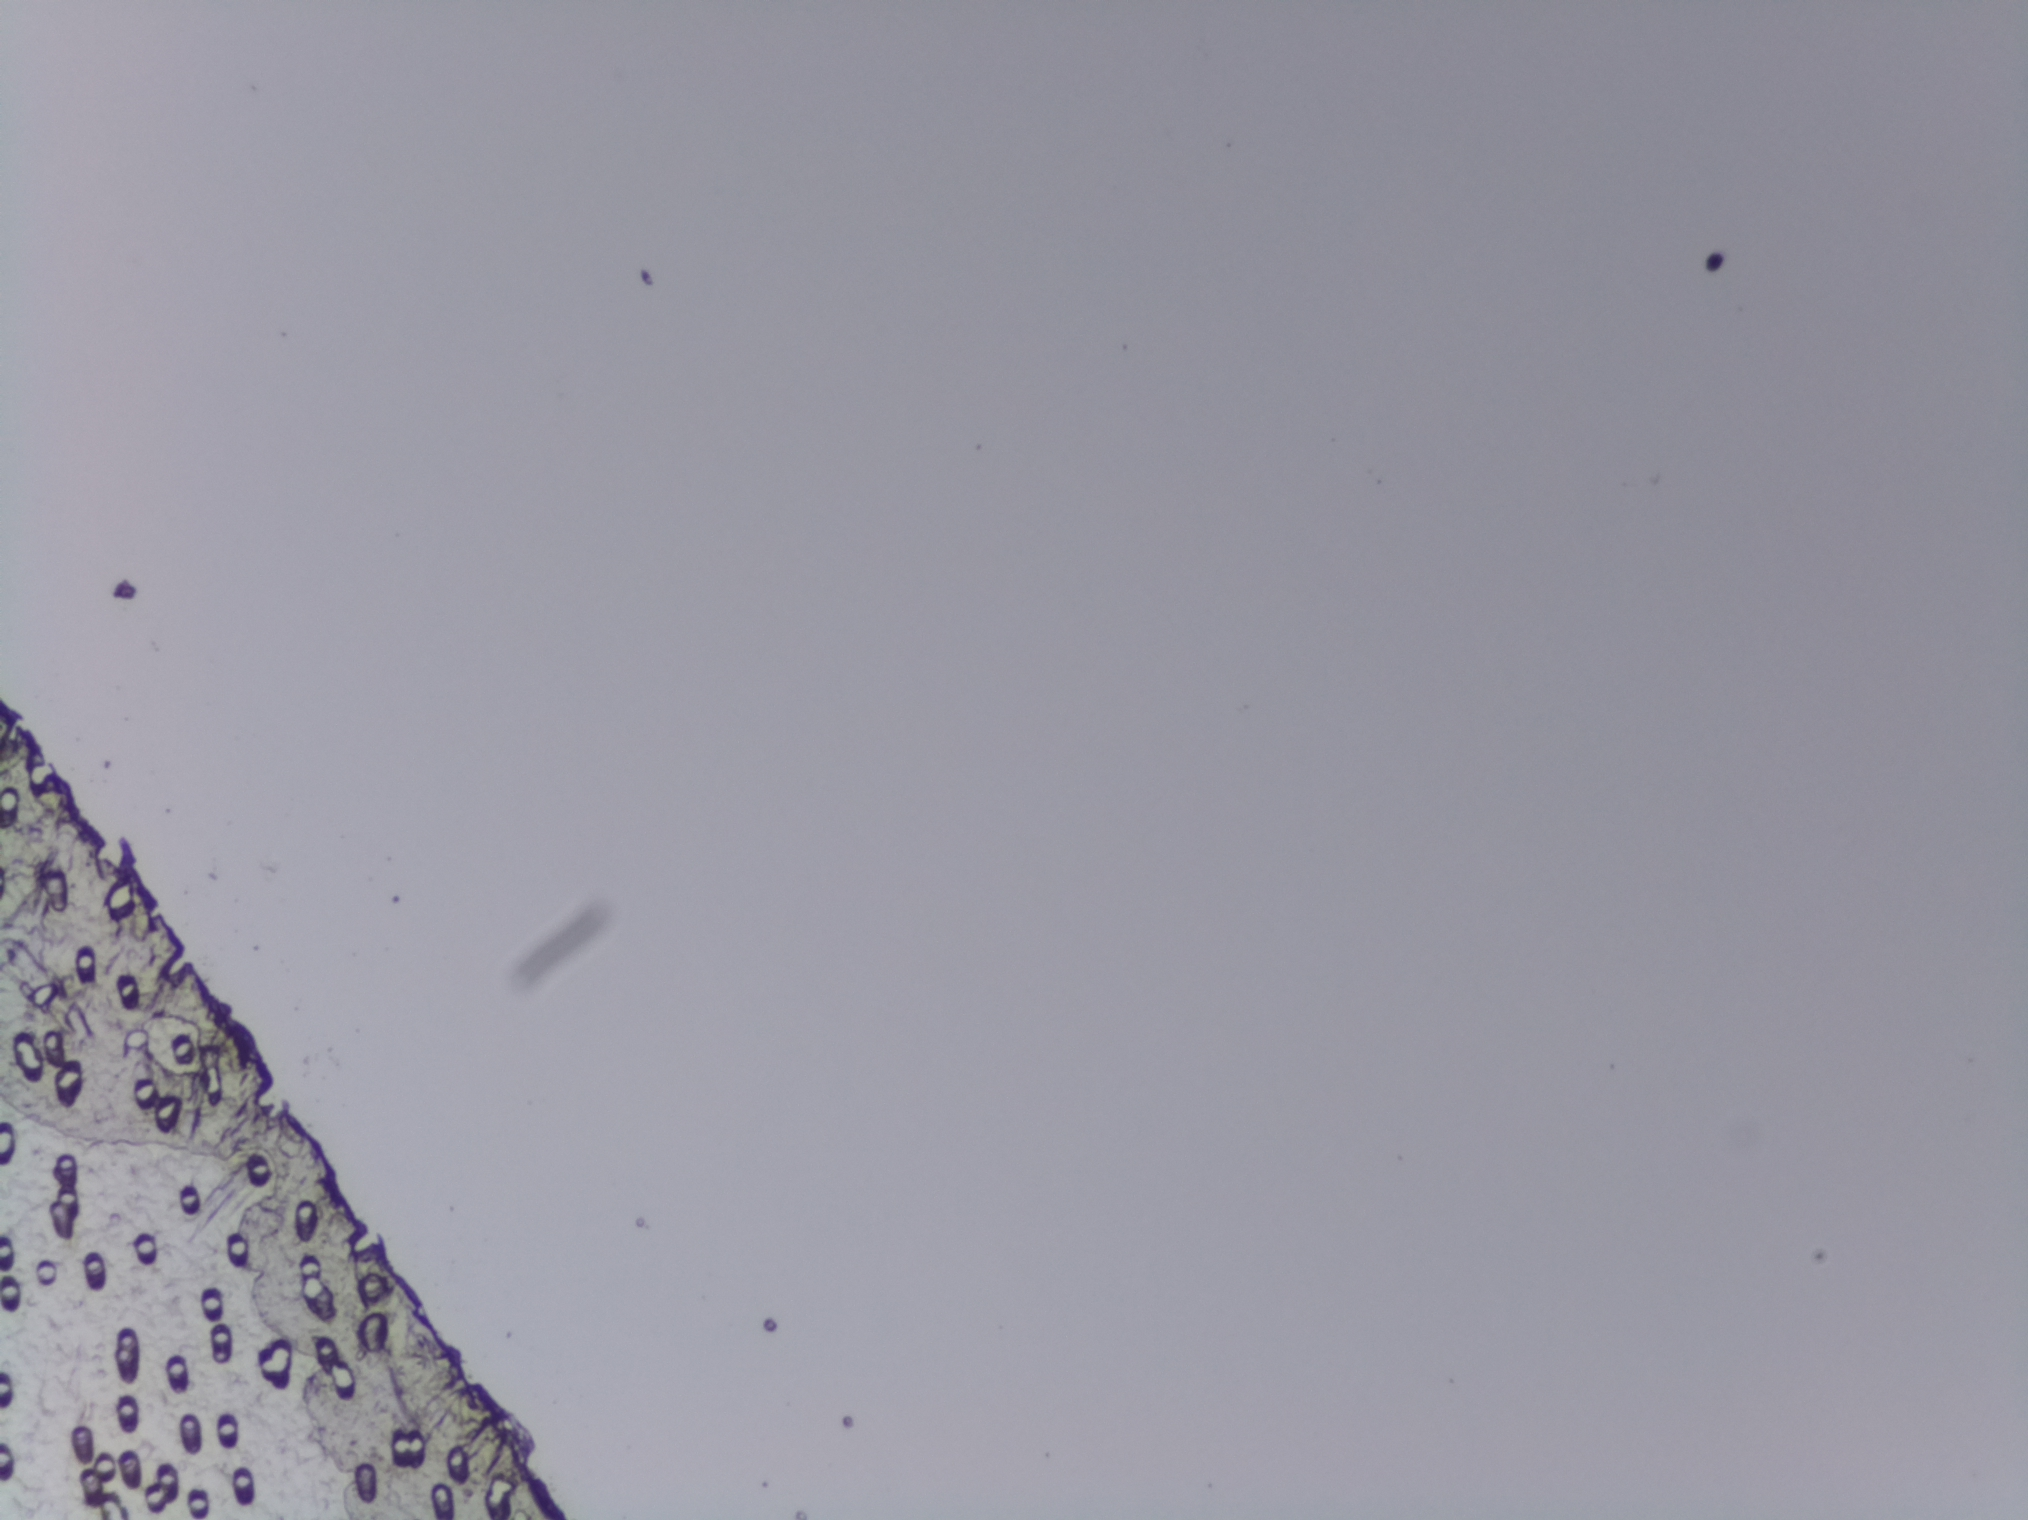
Urine filter membrane photographed through a 4× microscope objective.
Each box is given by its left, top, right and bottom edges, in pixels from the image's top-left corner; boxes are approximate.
No area of this image was outlined as a Schistosoma egg.